Urine filter membrane photographed through a 4× microscope objective. The image covers about 1.5 × 1.1 mm of the membrane.
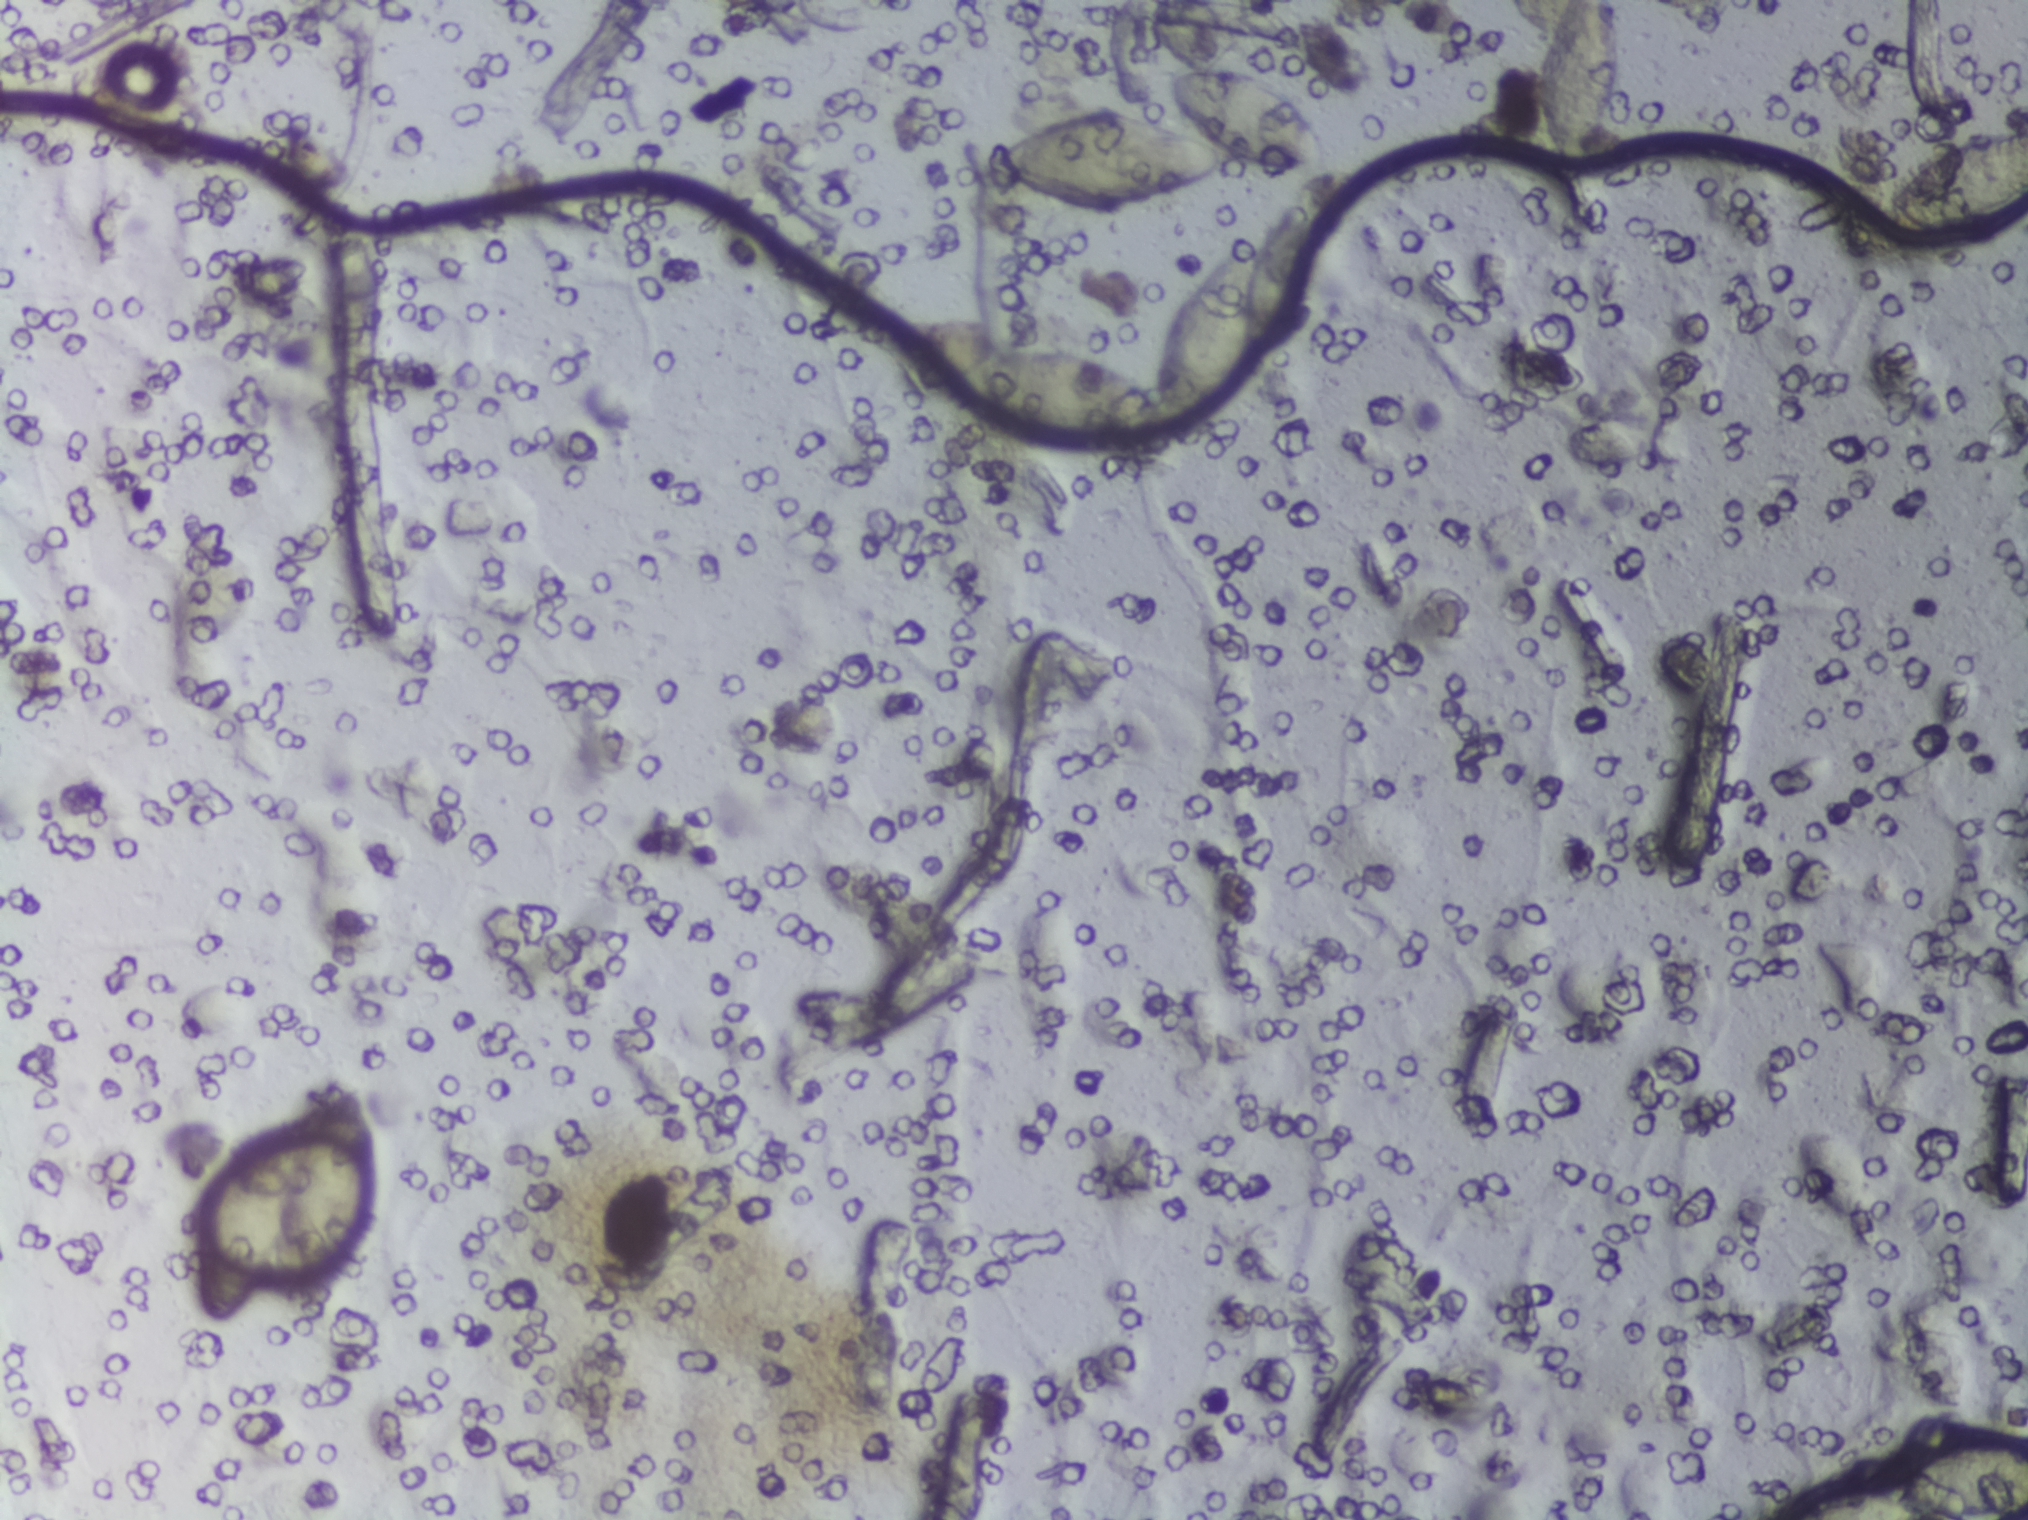
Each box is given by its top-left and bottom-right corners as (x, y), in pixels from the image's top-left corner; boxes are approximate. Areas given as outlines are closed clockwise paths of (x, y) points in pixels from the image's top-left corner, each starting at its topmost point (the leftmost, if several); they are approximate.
Schistosoma eggs, outlined areas: box top-left (185, 1081), bottom-right (376, 1328); outline (1254, 244), (1260, 251), (1257, 359), (1231, 405), (1182, 433), (1089, 443), (1025, 440), (988, 421), (953, 389), (951, 370), (995, 342), (1069, 348), (1123, 365), (1155, 389), (1153, 349), (1181, 297), (1217, 275), (1234, 250); box top-left (986, 69), bottom-right (1331, 213); box top-left (1534, 0), bottom-right (1618, 184) (reaching the top edge of the frame); box top-left (1779, 1439), bottom-right (2027, 1519) (reaching the right and bottom edges of the frame); box top-left (1871, 127), bottom-right (2027, 241) (reaching the right edge of the frame). A single outlined area may contain several eggs.